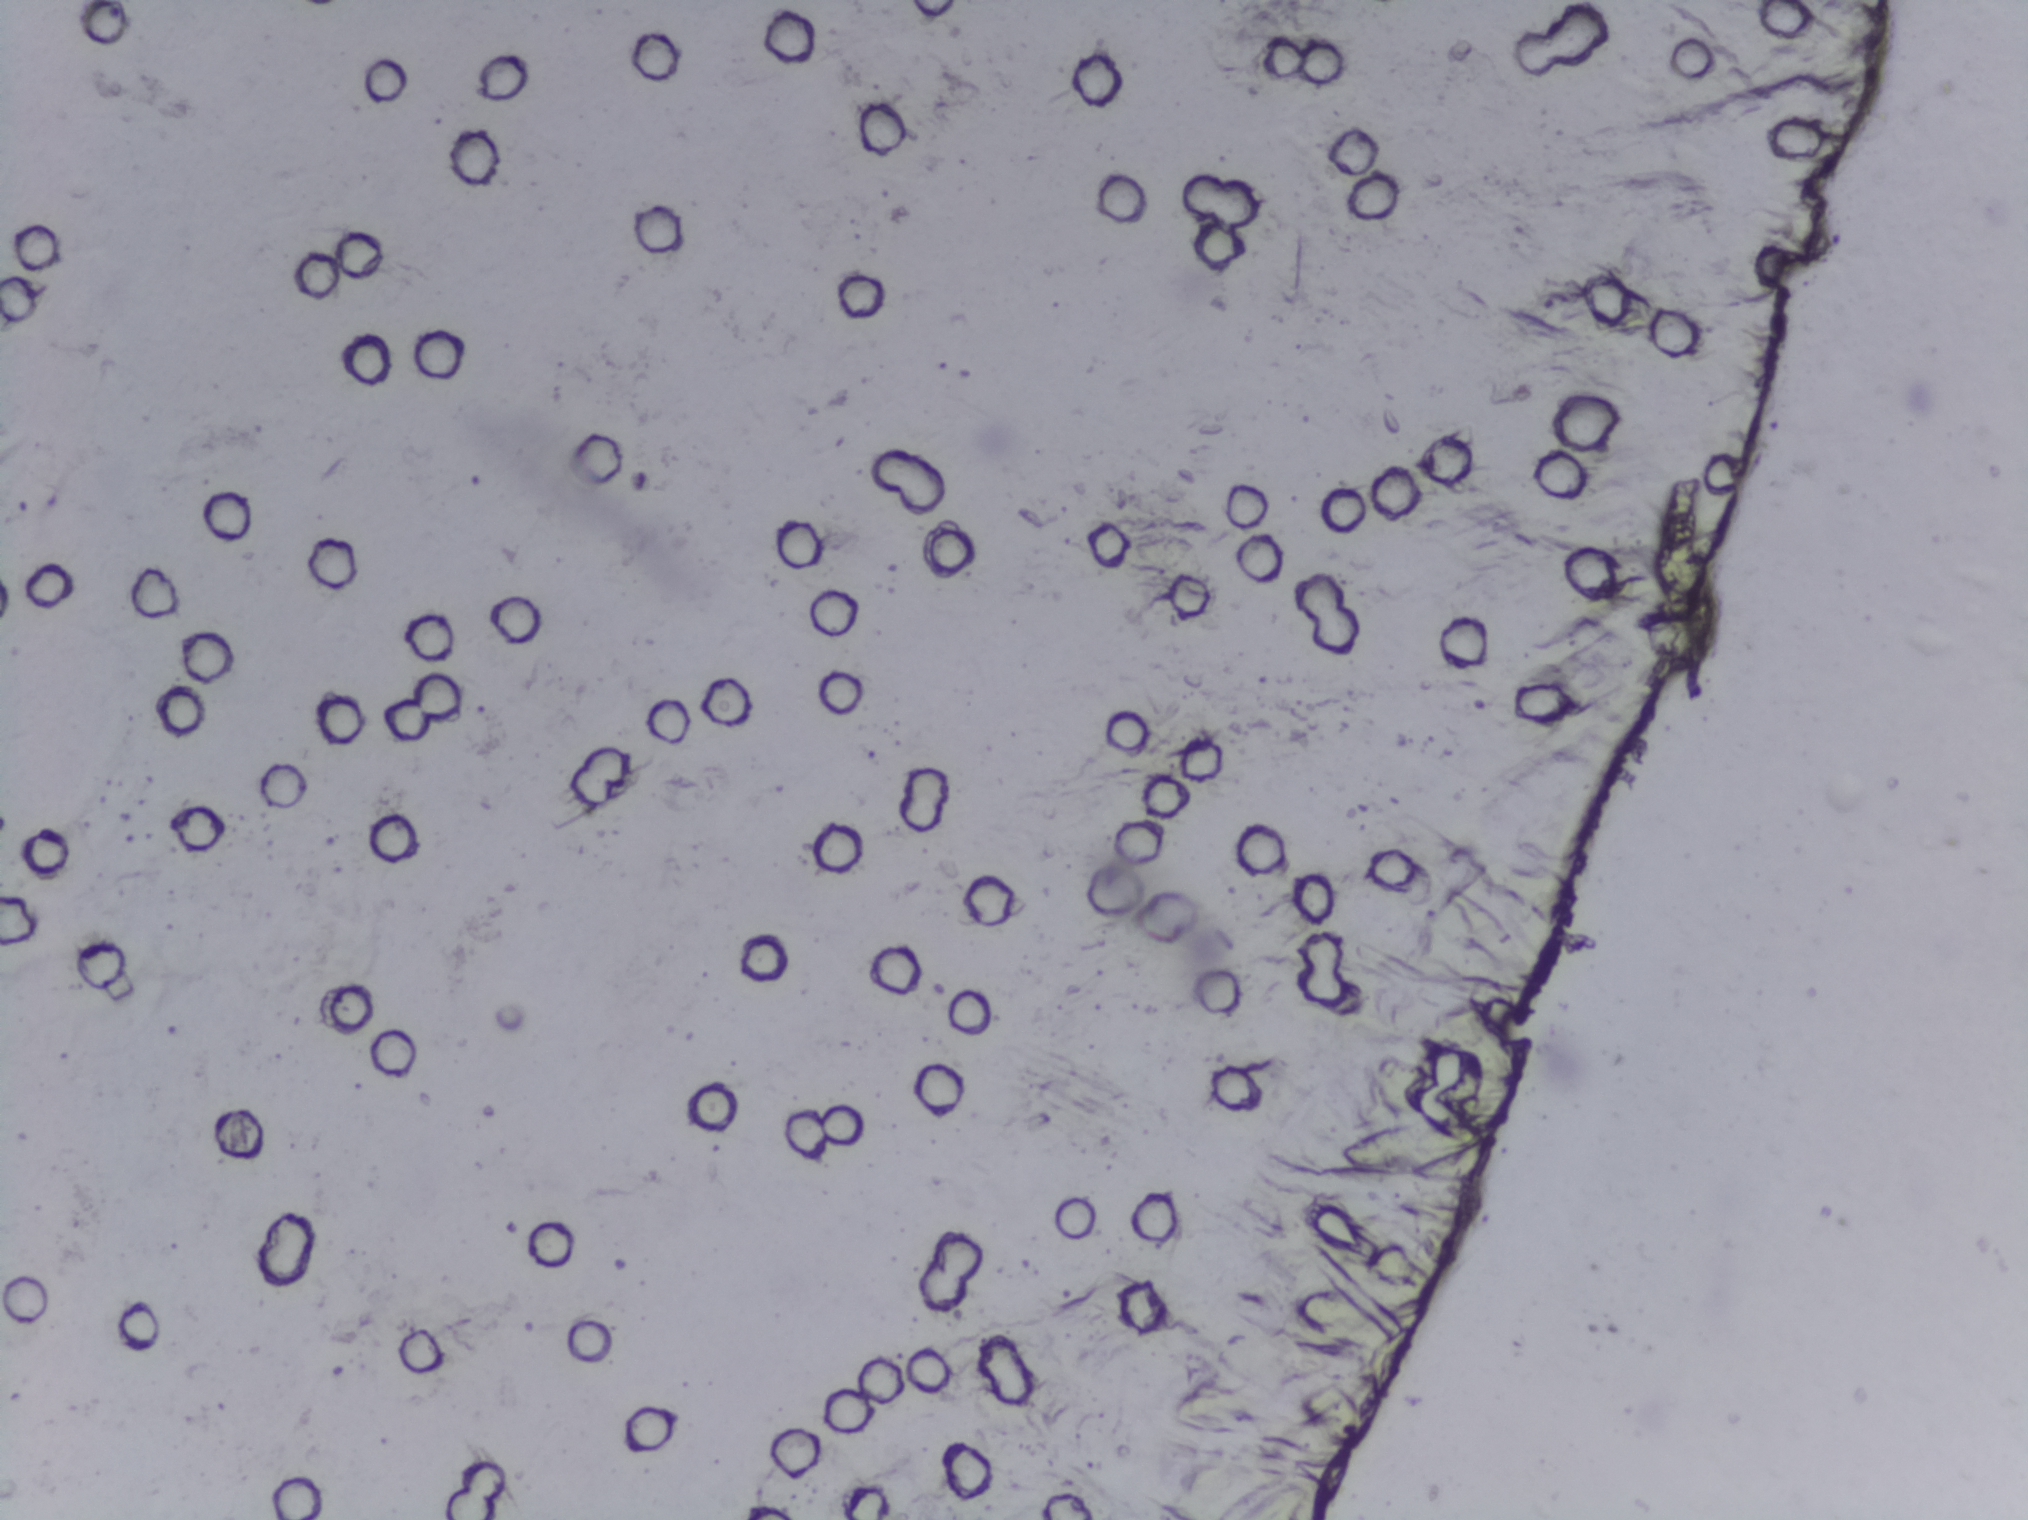
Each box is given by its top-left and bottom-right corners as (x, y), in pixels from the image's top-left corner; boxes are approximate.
The expert annotation outlines no Schistosoma egg in this image.
One field of view of a urine filter membrane, 4× objective, 2028 × 1520 pixels. The image covers about 1.5 × 1.1 mm of the membrane.